Urine filtration membrane under a 4× objective, photographed by an automated digital microscope.
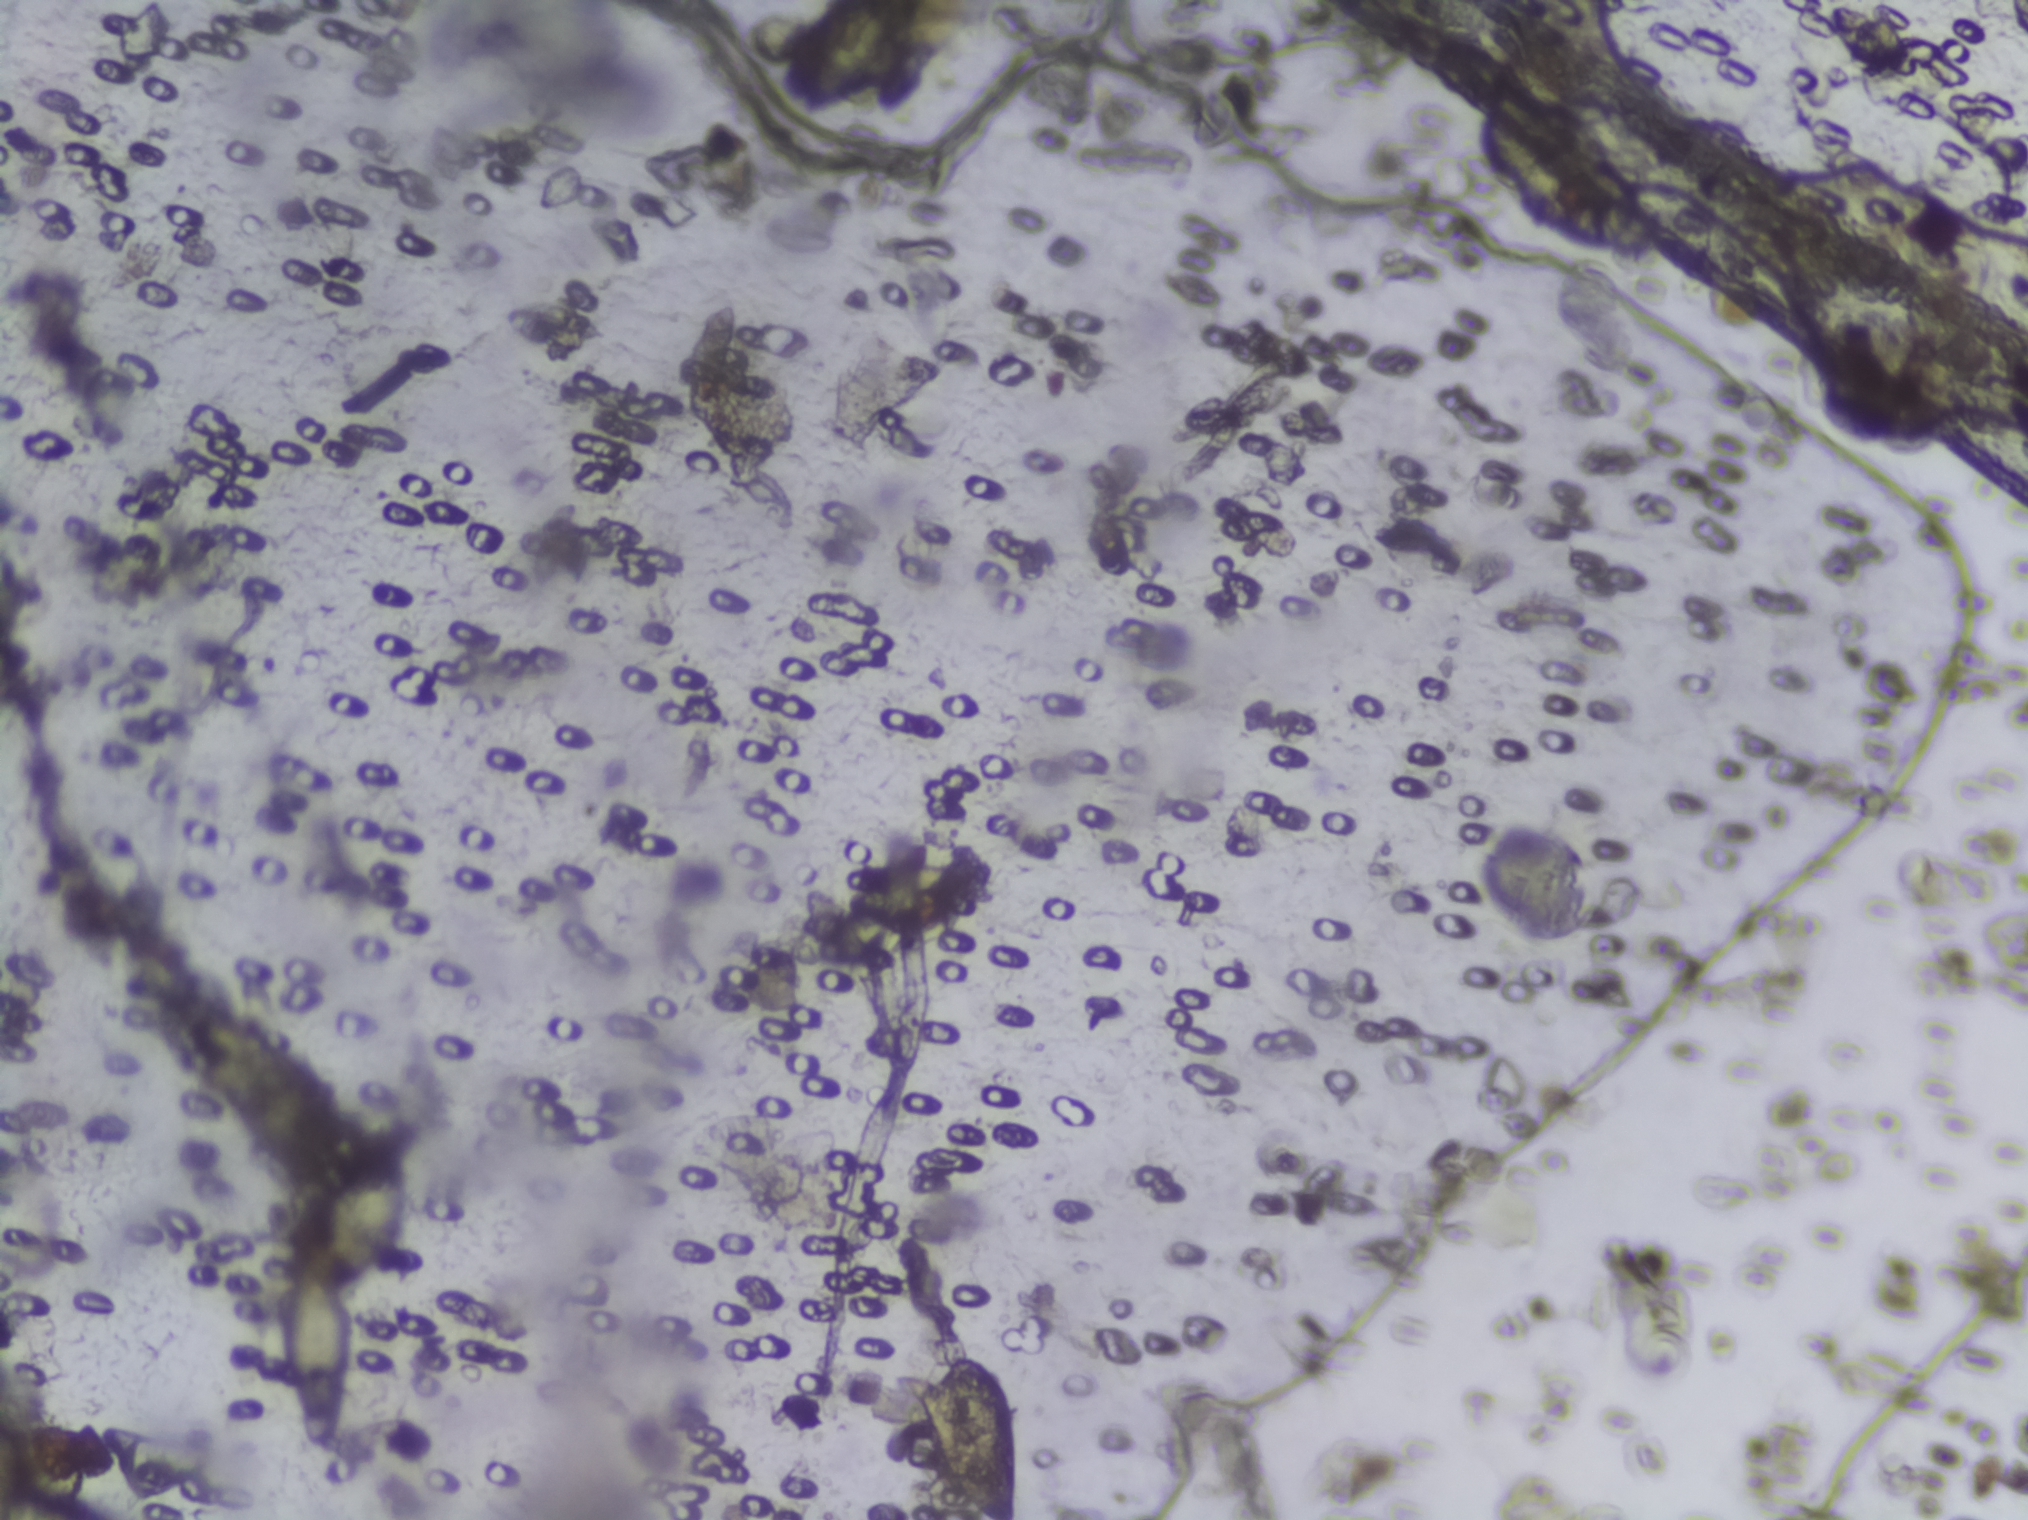
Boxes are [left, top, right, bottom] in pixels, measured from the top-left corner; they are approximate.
Schistosoma eggs are outlined in the expert annotation at [277, 1123, 416, 1445]; [786, 0, 921, 115] (reaching the top edge of the frame); [927, 1346, 1021, 1519] (reaching the bottom edge of the frame). Marked pixels, not the boxes around them: about 1.5% of the image. Eggs that touch can end up inside the same outlined area.